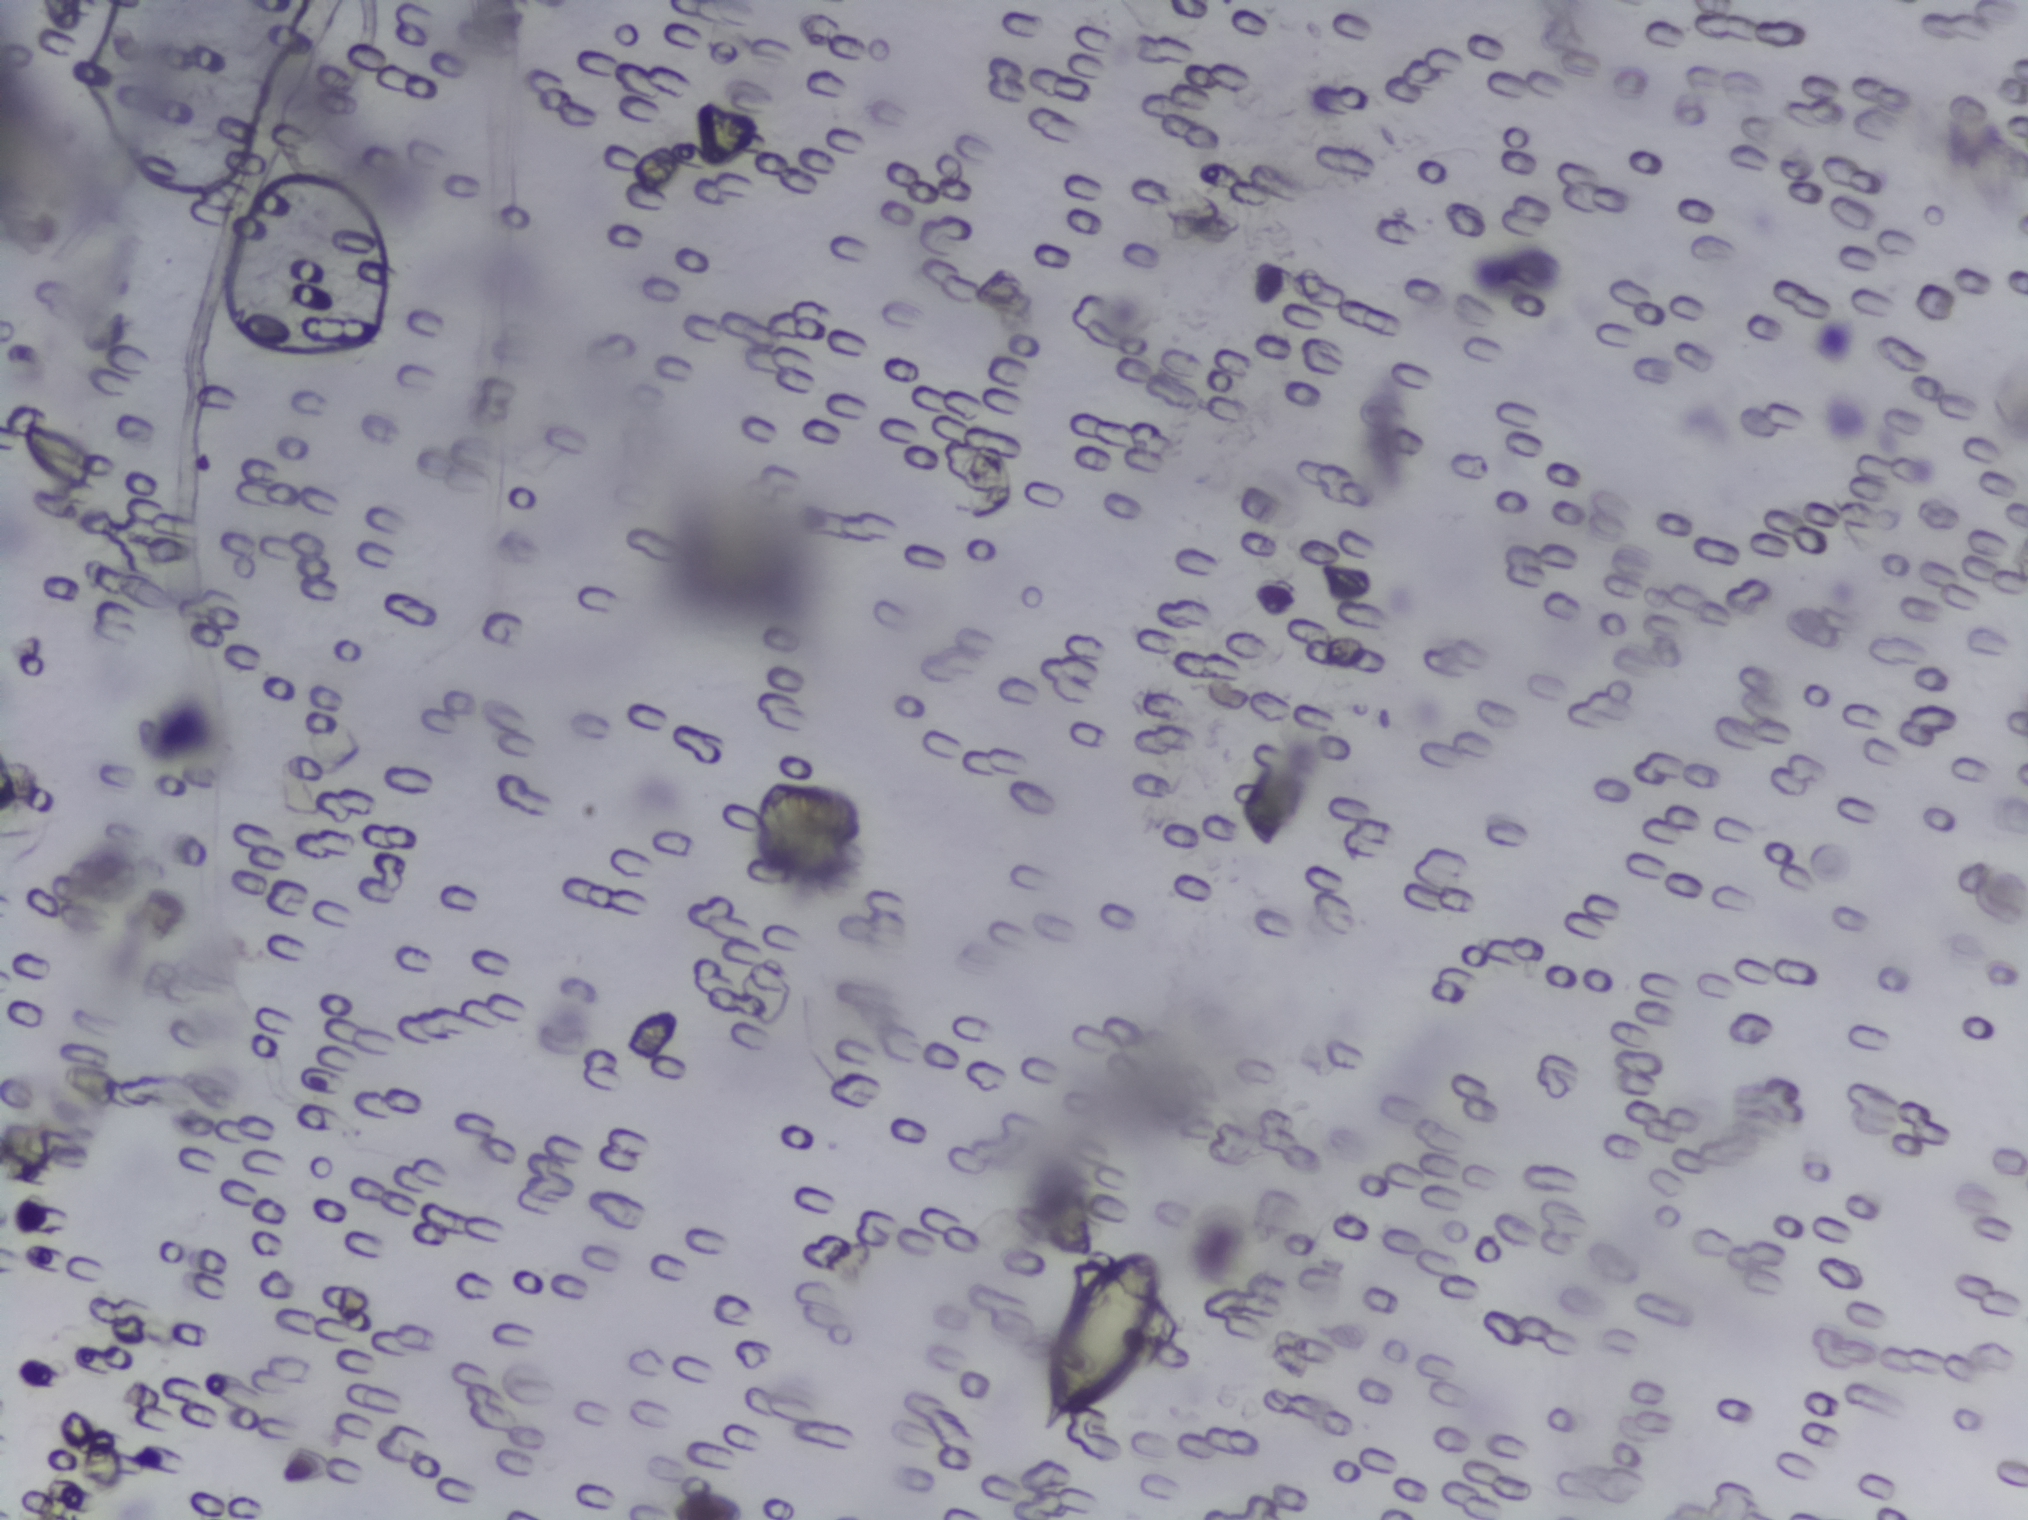
Photograph from an automated digital microscope: urine filter membrane, 4× objective. Field of view: about 1.5 mm wide and 1.1 mm high.
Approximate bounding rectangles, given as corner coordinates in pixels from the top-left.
Schistosoma eggs are outlined in the expert annotation at (x1=1039, y1=1249, x2=1157, y2=1428). An outlined area can hold more than one egg.